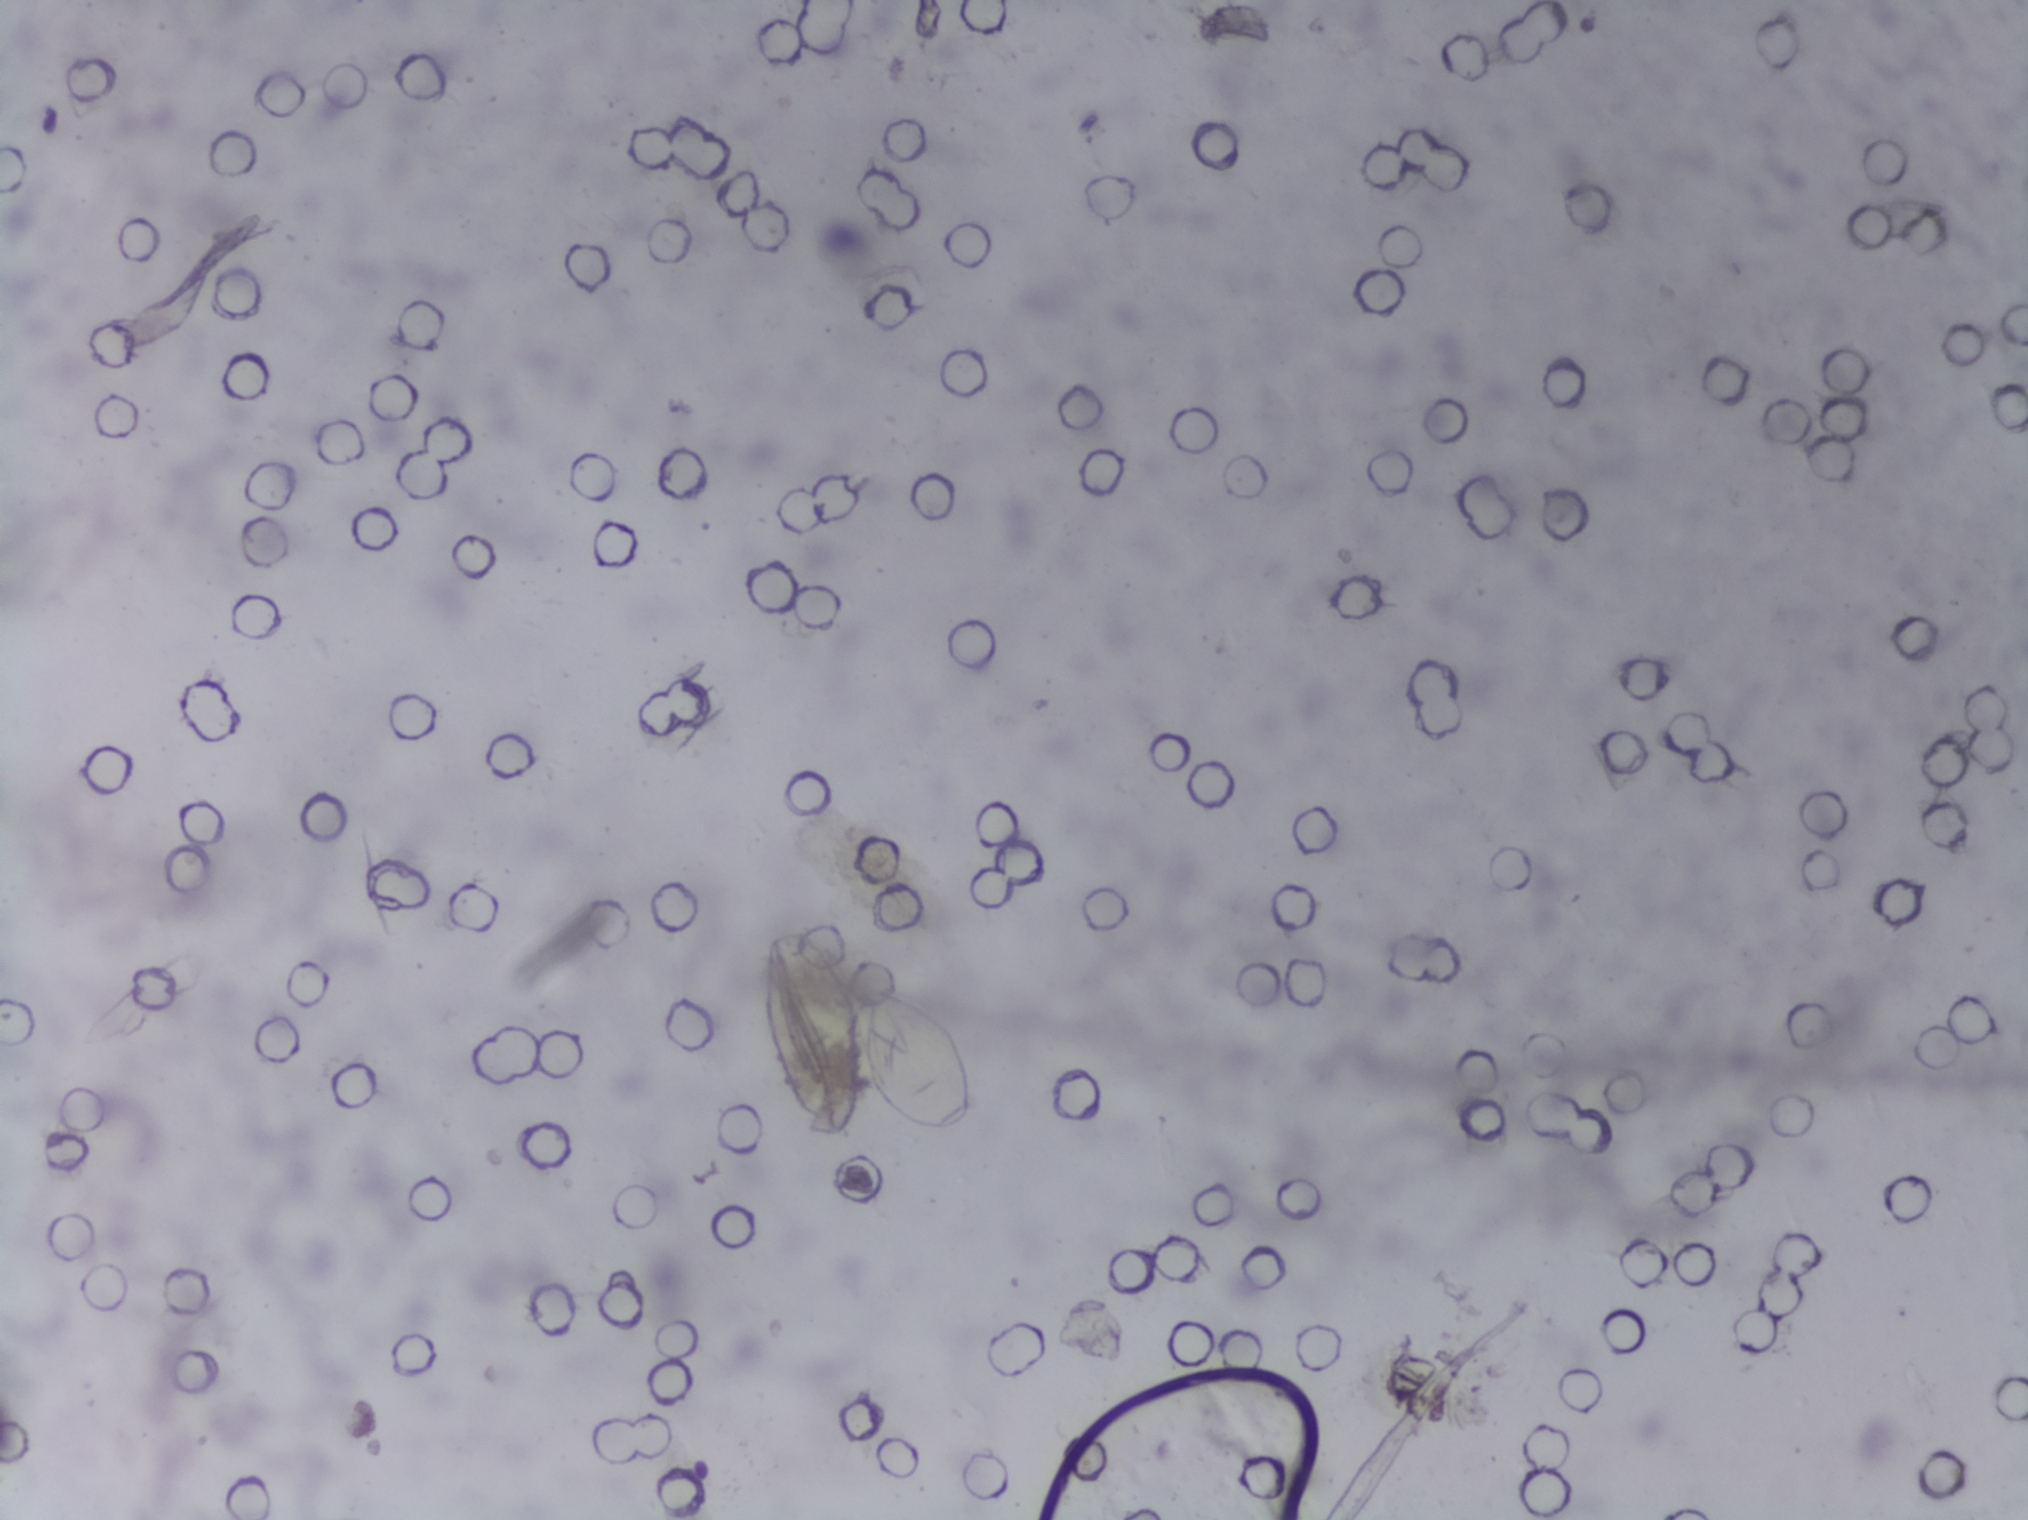
Urine filter membrane photographed through a 4× microscope objective.
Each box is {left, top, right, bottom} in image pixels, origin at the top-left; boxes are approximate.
Schistosoma eggs are outlined in one area of this image: {762, 928, 972, 1139}. Eggs that touch can end up inside the same outlined area.